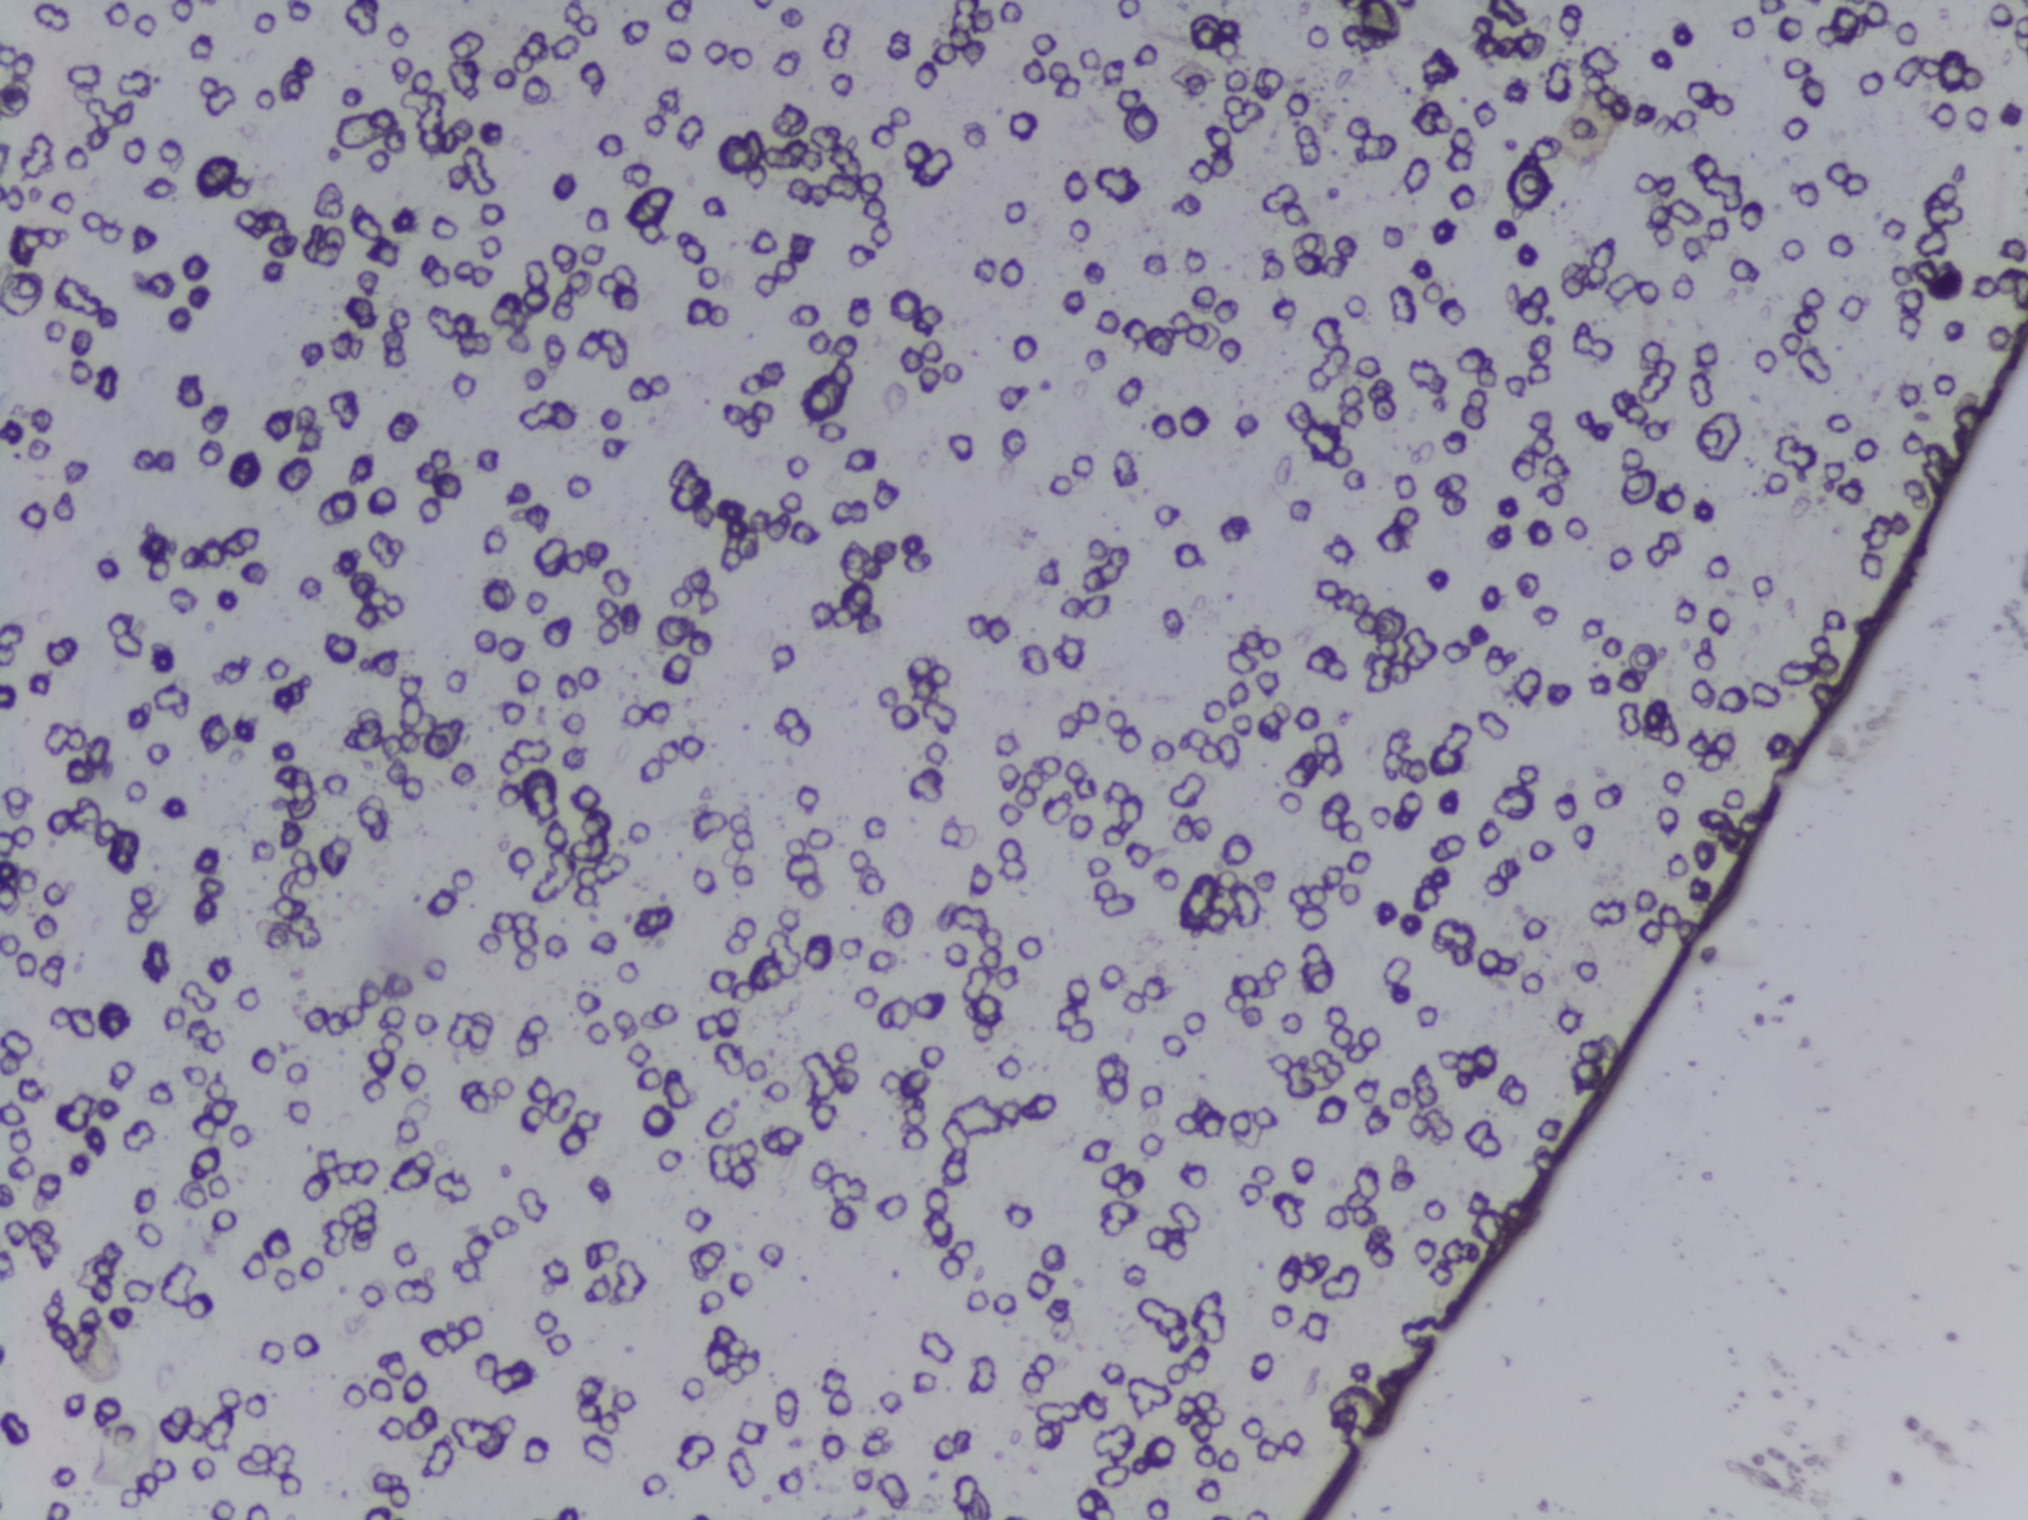
Photograph from an automated digital microscope: urine filter membrane, 4× objective. The image covers about 1.5 × 1.1 mm of the membrane.
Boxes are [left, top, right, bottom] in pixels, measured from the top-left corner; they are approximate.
No area of this image was outlined as a Schistosoma egg.